Photomicrograph of a urine filtration membrane, 4× objective.
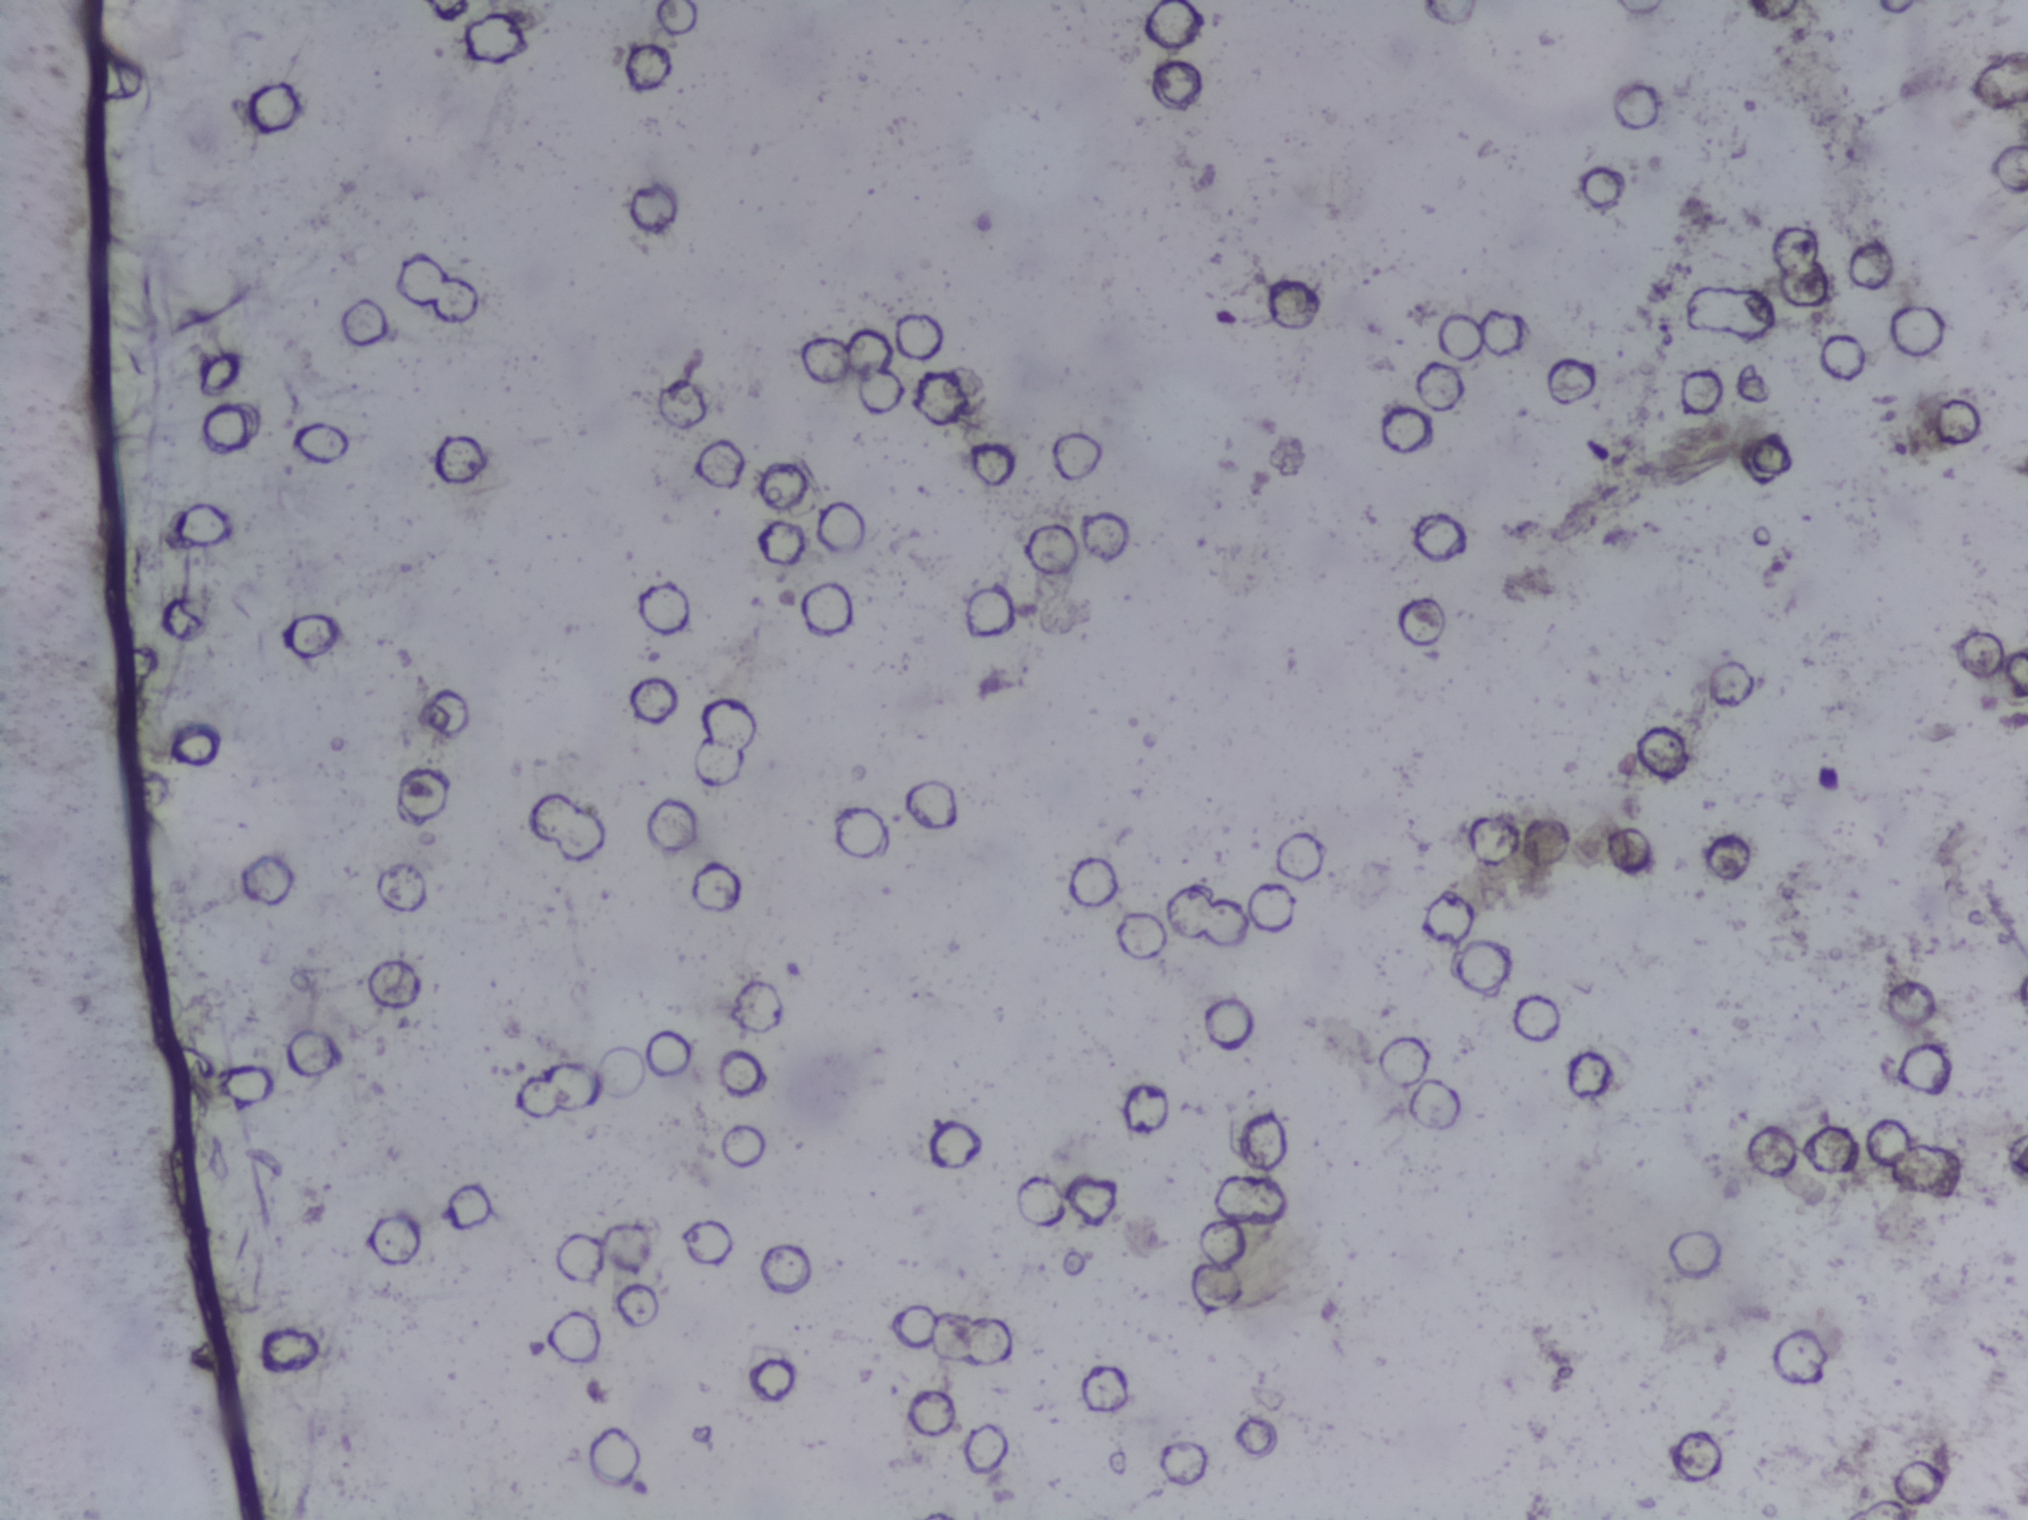
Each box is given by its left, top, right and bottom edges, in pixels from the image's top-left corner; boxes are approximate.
No area of this image was outlined as a Schistosoma egg.